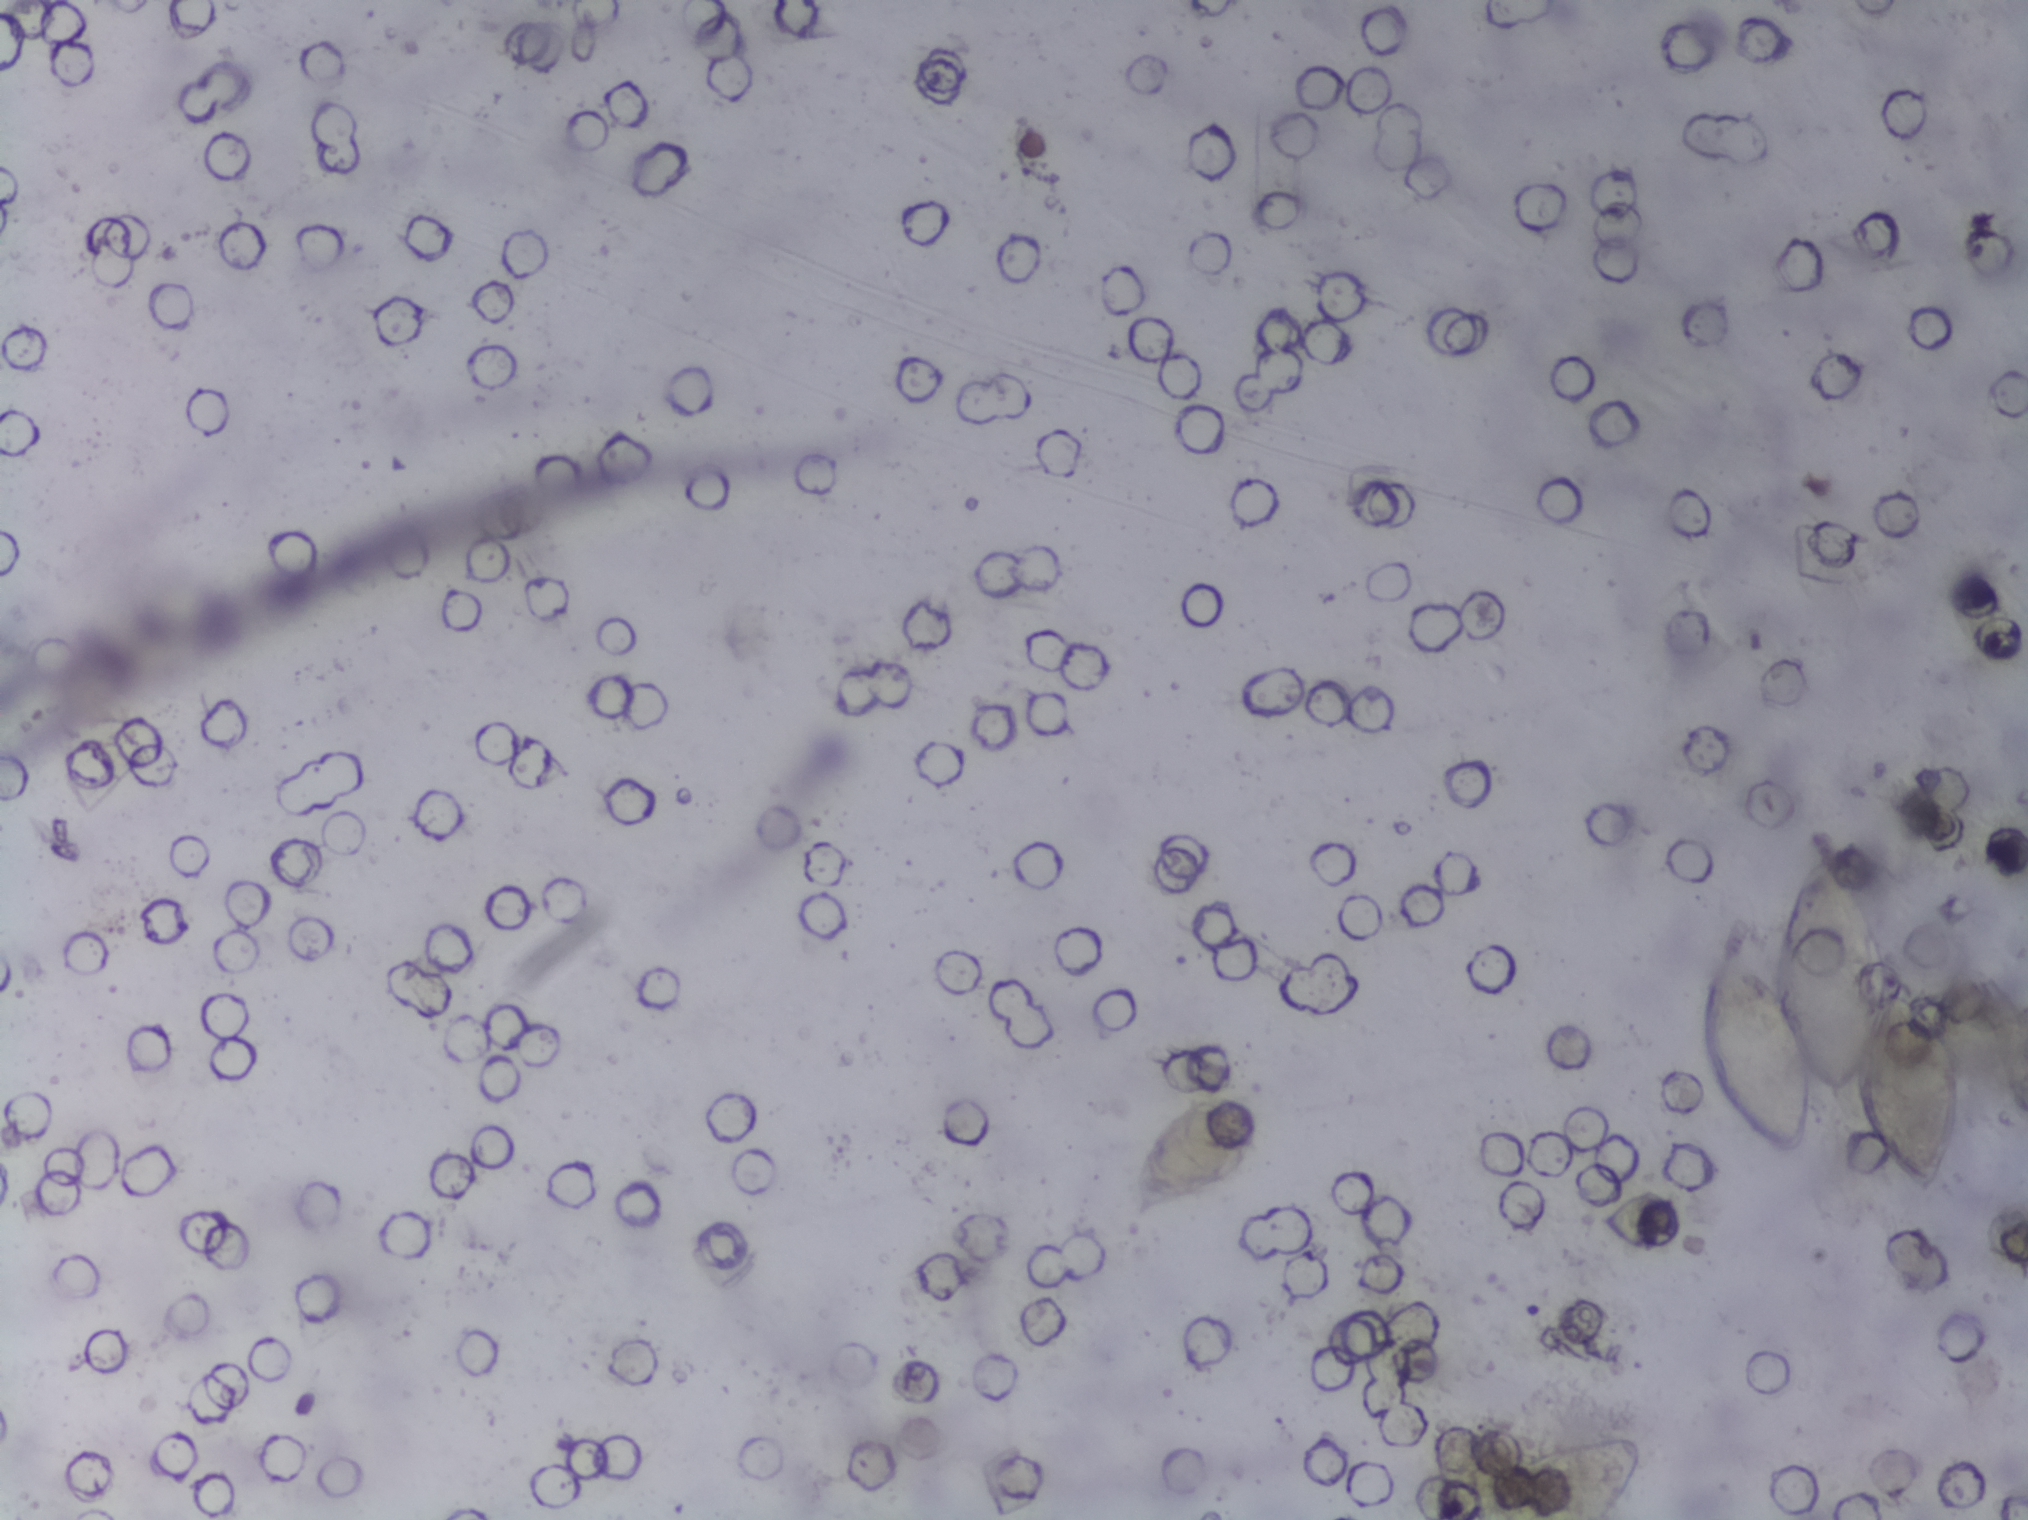
One field of view of a urine filter membrane, 4× objective, 2028 × 1520 pixels. The image covers about 1.5 × 1.1 mm of the membrane.
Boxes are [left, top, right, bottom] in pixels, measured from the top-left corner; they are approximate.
Schistosoma eggs, outlined areas: [1132, 1096, 1257, 1220]; [1481, 1435, 1644, 1519] (reaching the bottom edge of the frame); [1699, 835, 1963, 1203] (eggs clustered together). The marked pixels themselves, not the boxes around them, cover about 2.4% of the image. An outlined area can hold more than one egg.